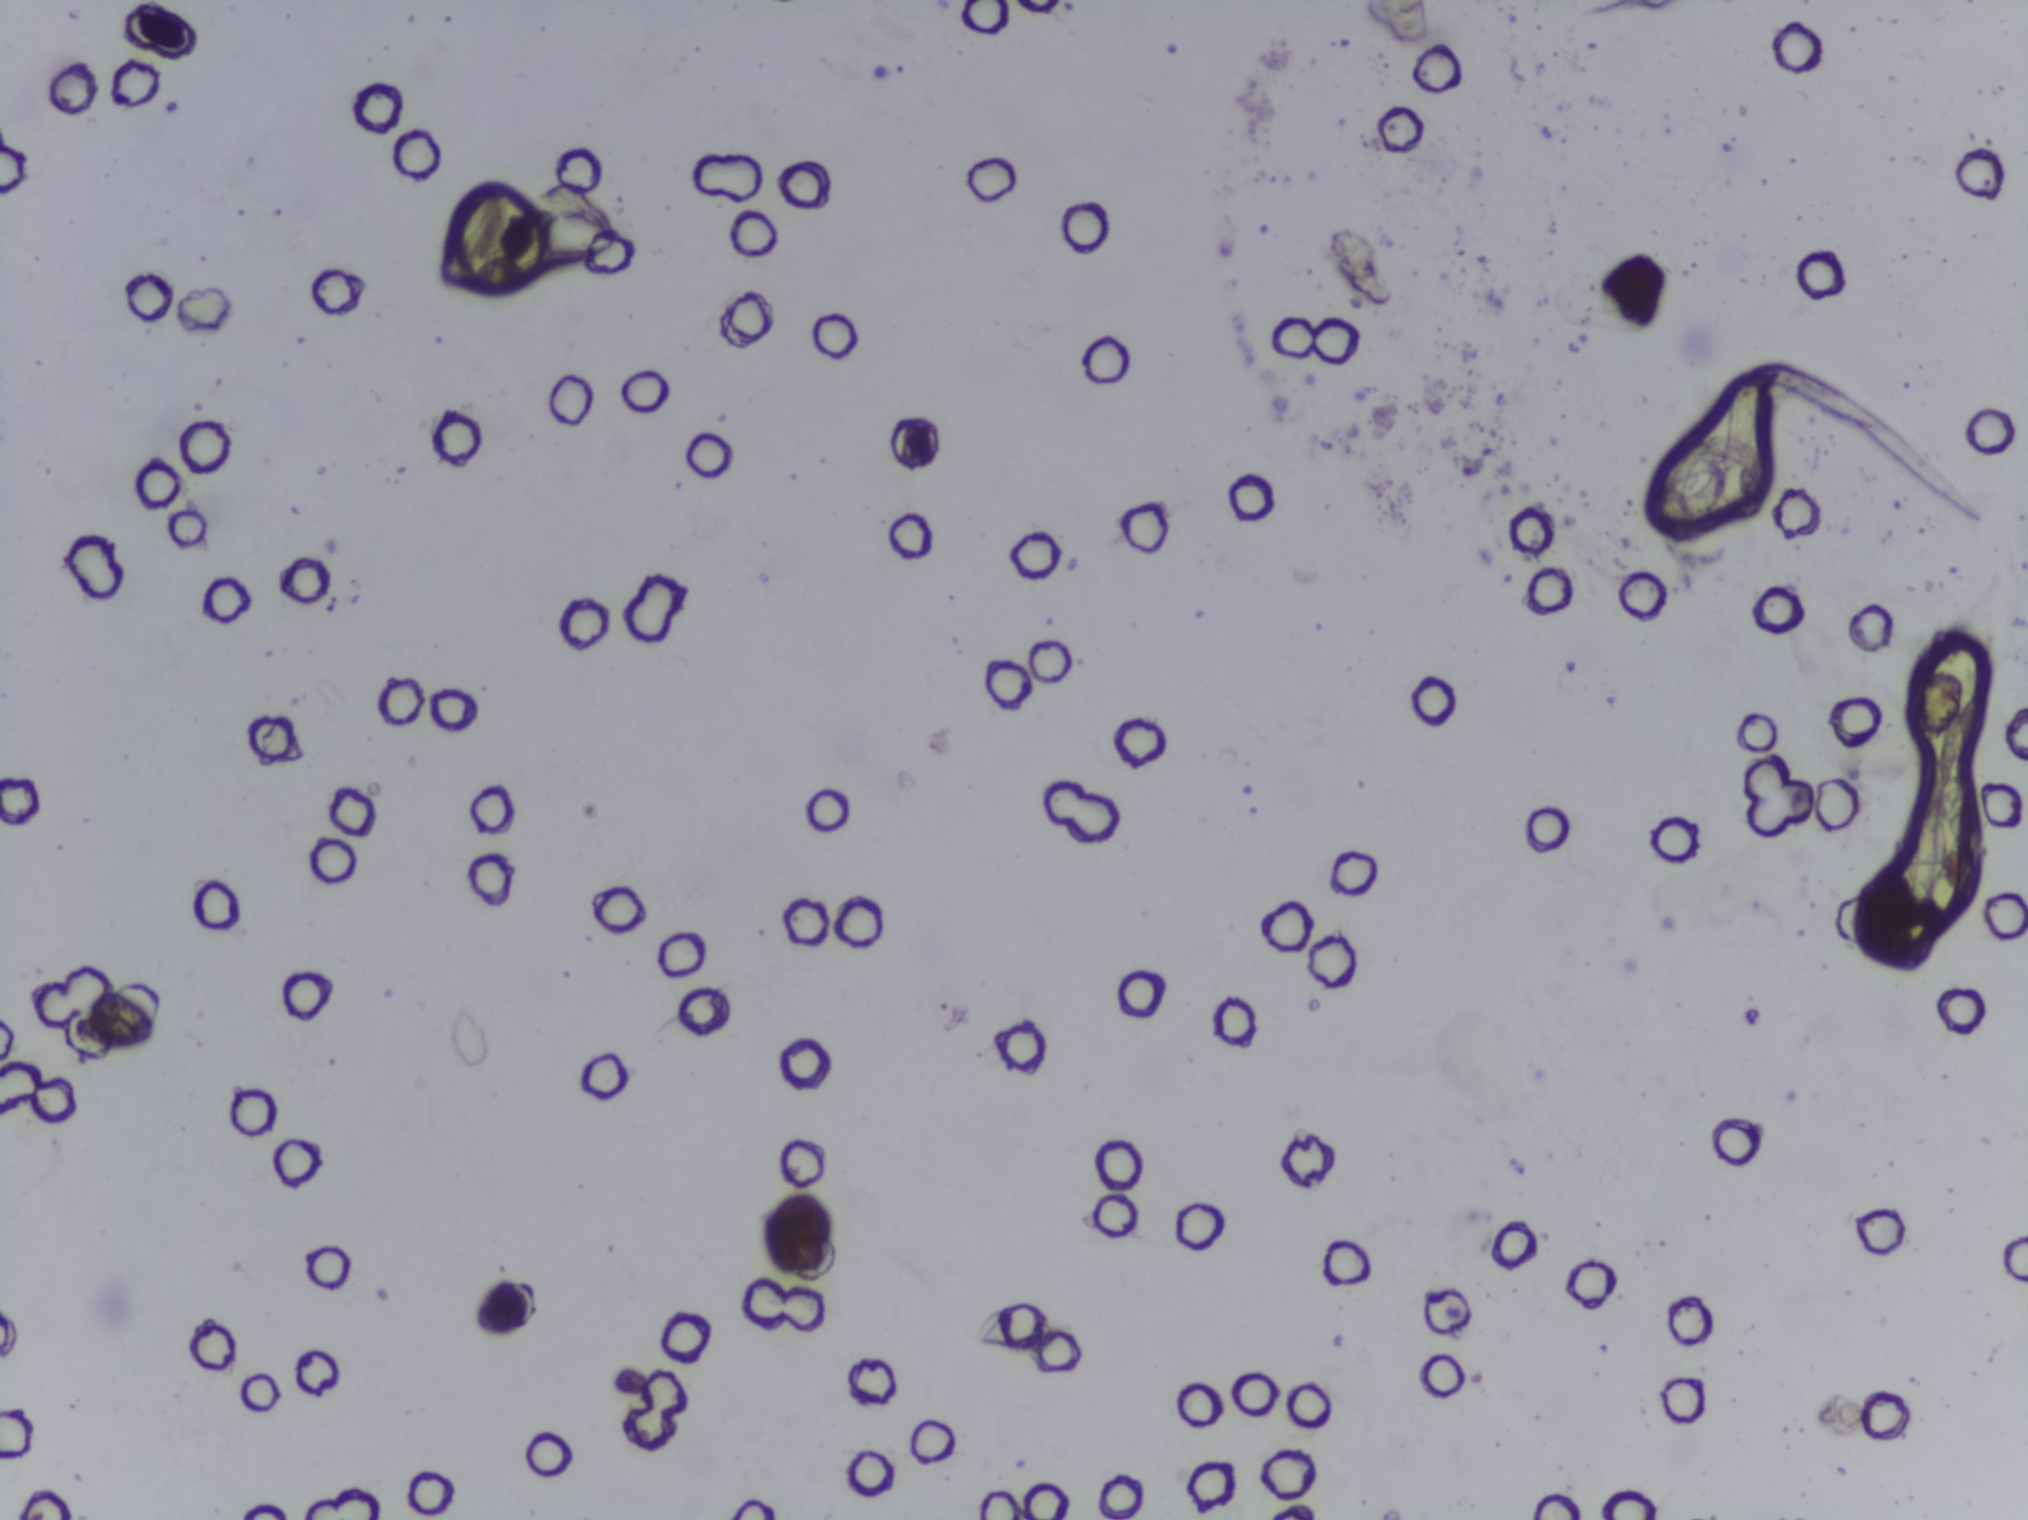
Photomicrograph of a urine filtration membrane, 4× objective.
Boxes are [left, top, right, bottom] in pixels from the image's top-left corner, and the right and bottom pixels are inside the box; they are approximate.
The expert annotation marks no Schistosoma egg in this field of view.